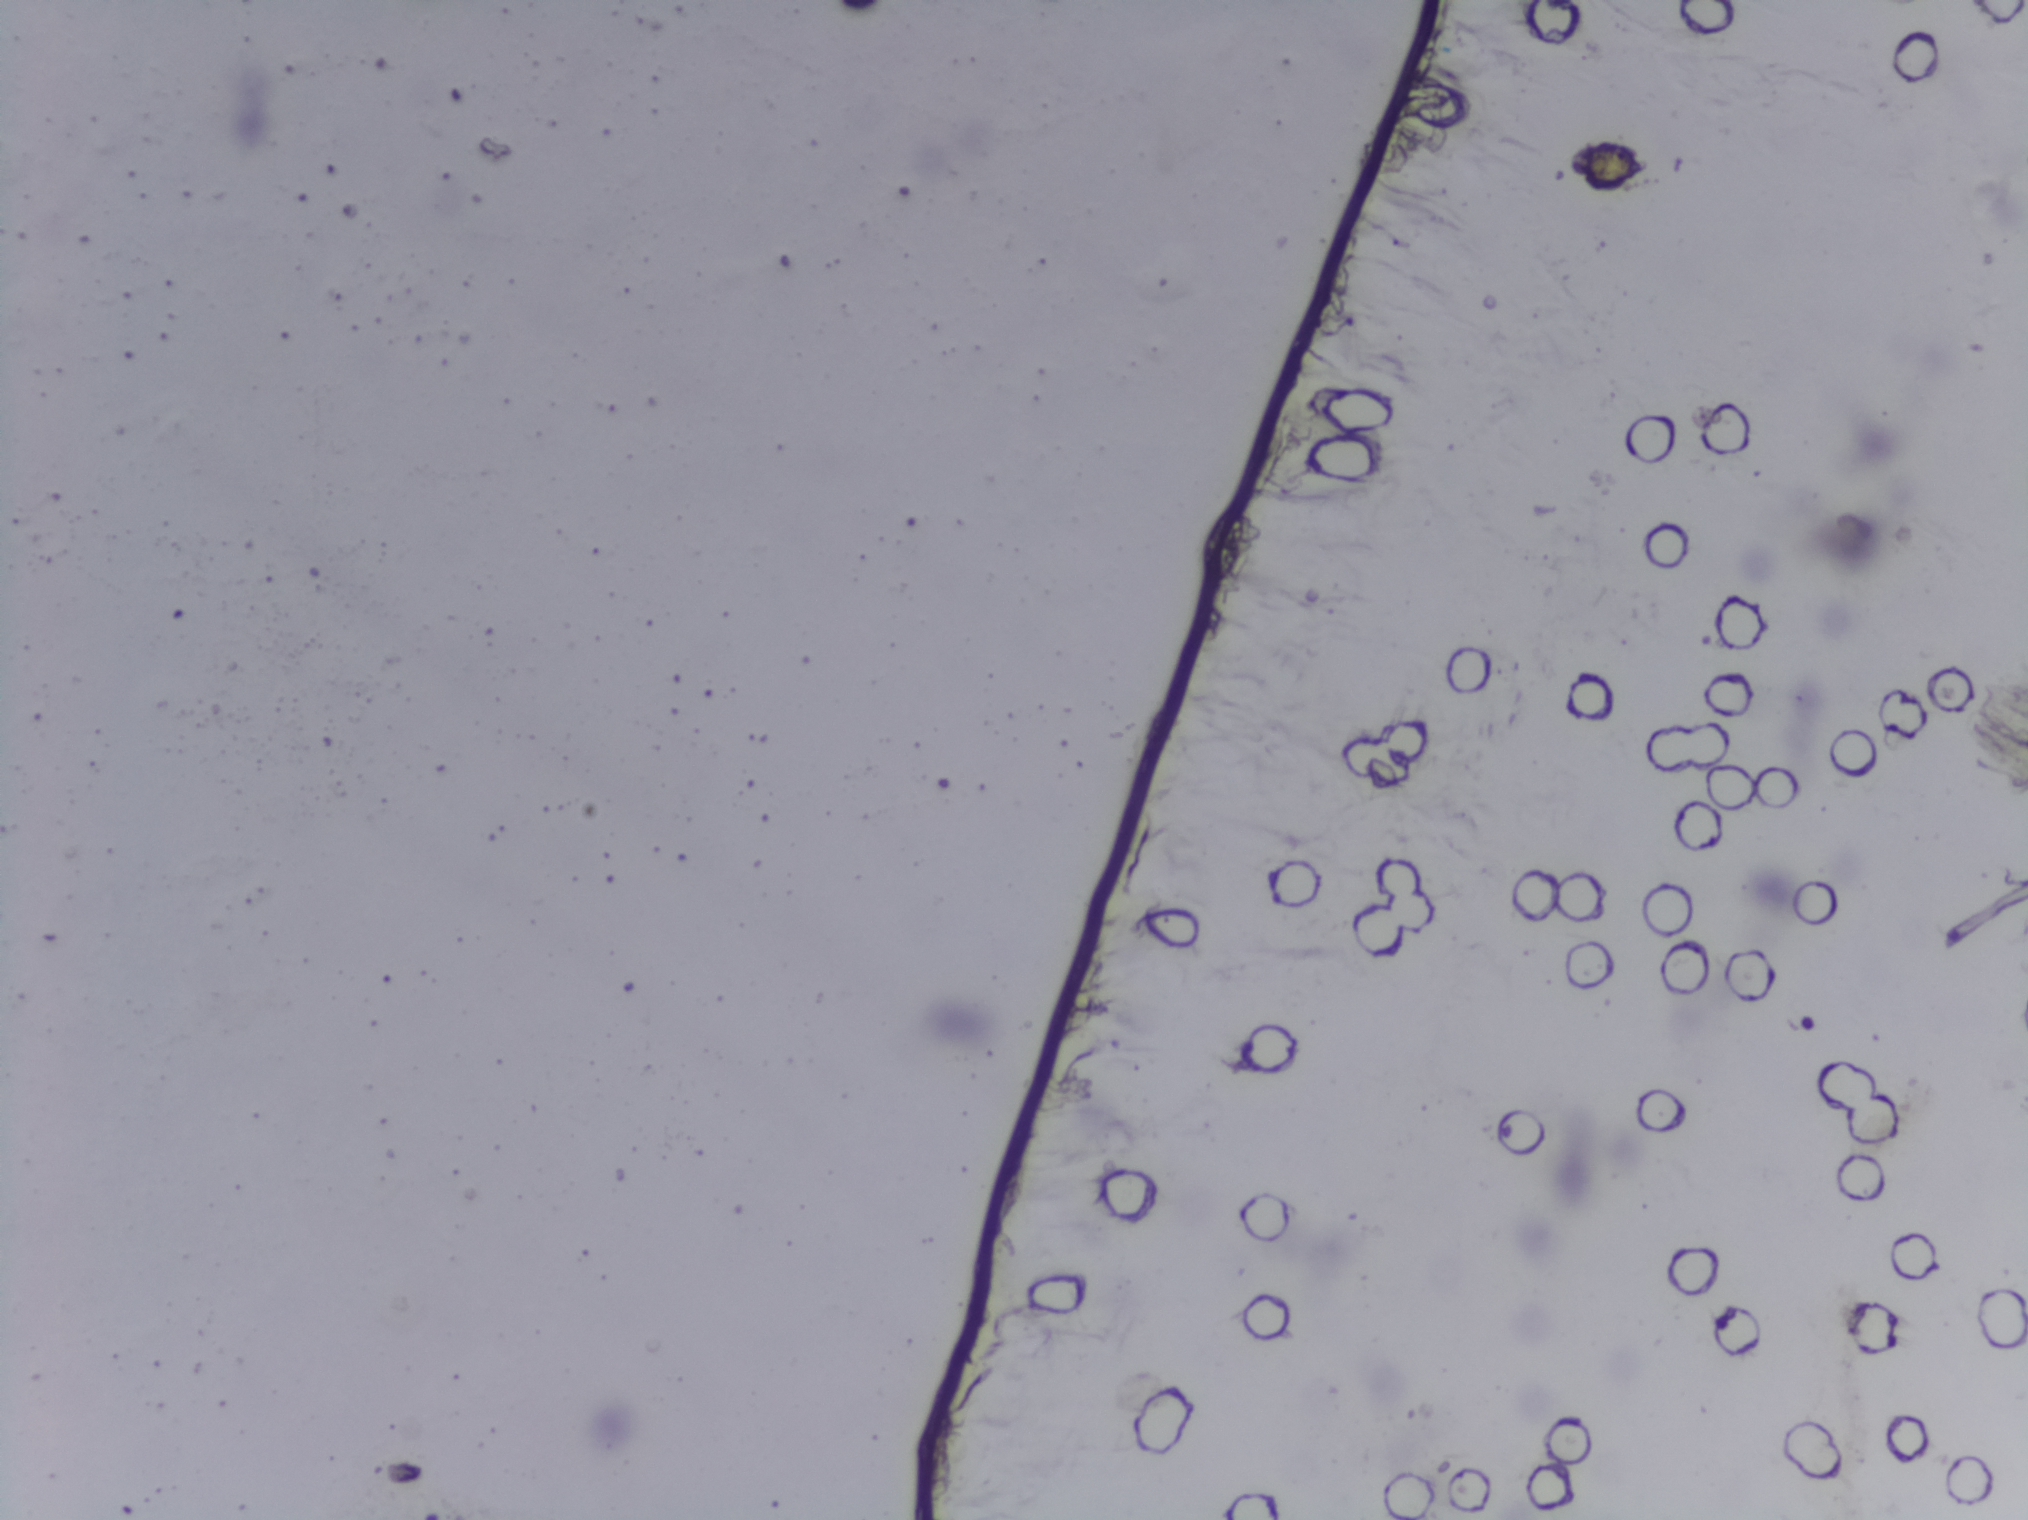
One field of view of a urine filter membrane, 4× objective, 2028 × 1520 pixels. The field of view is about 1.5 mm × 1.1 mm.
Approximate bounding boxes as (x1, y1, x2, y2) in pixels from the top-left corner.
Schistosoma eggs: none outlined.